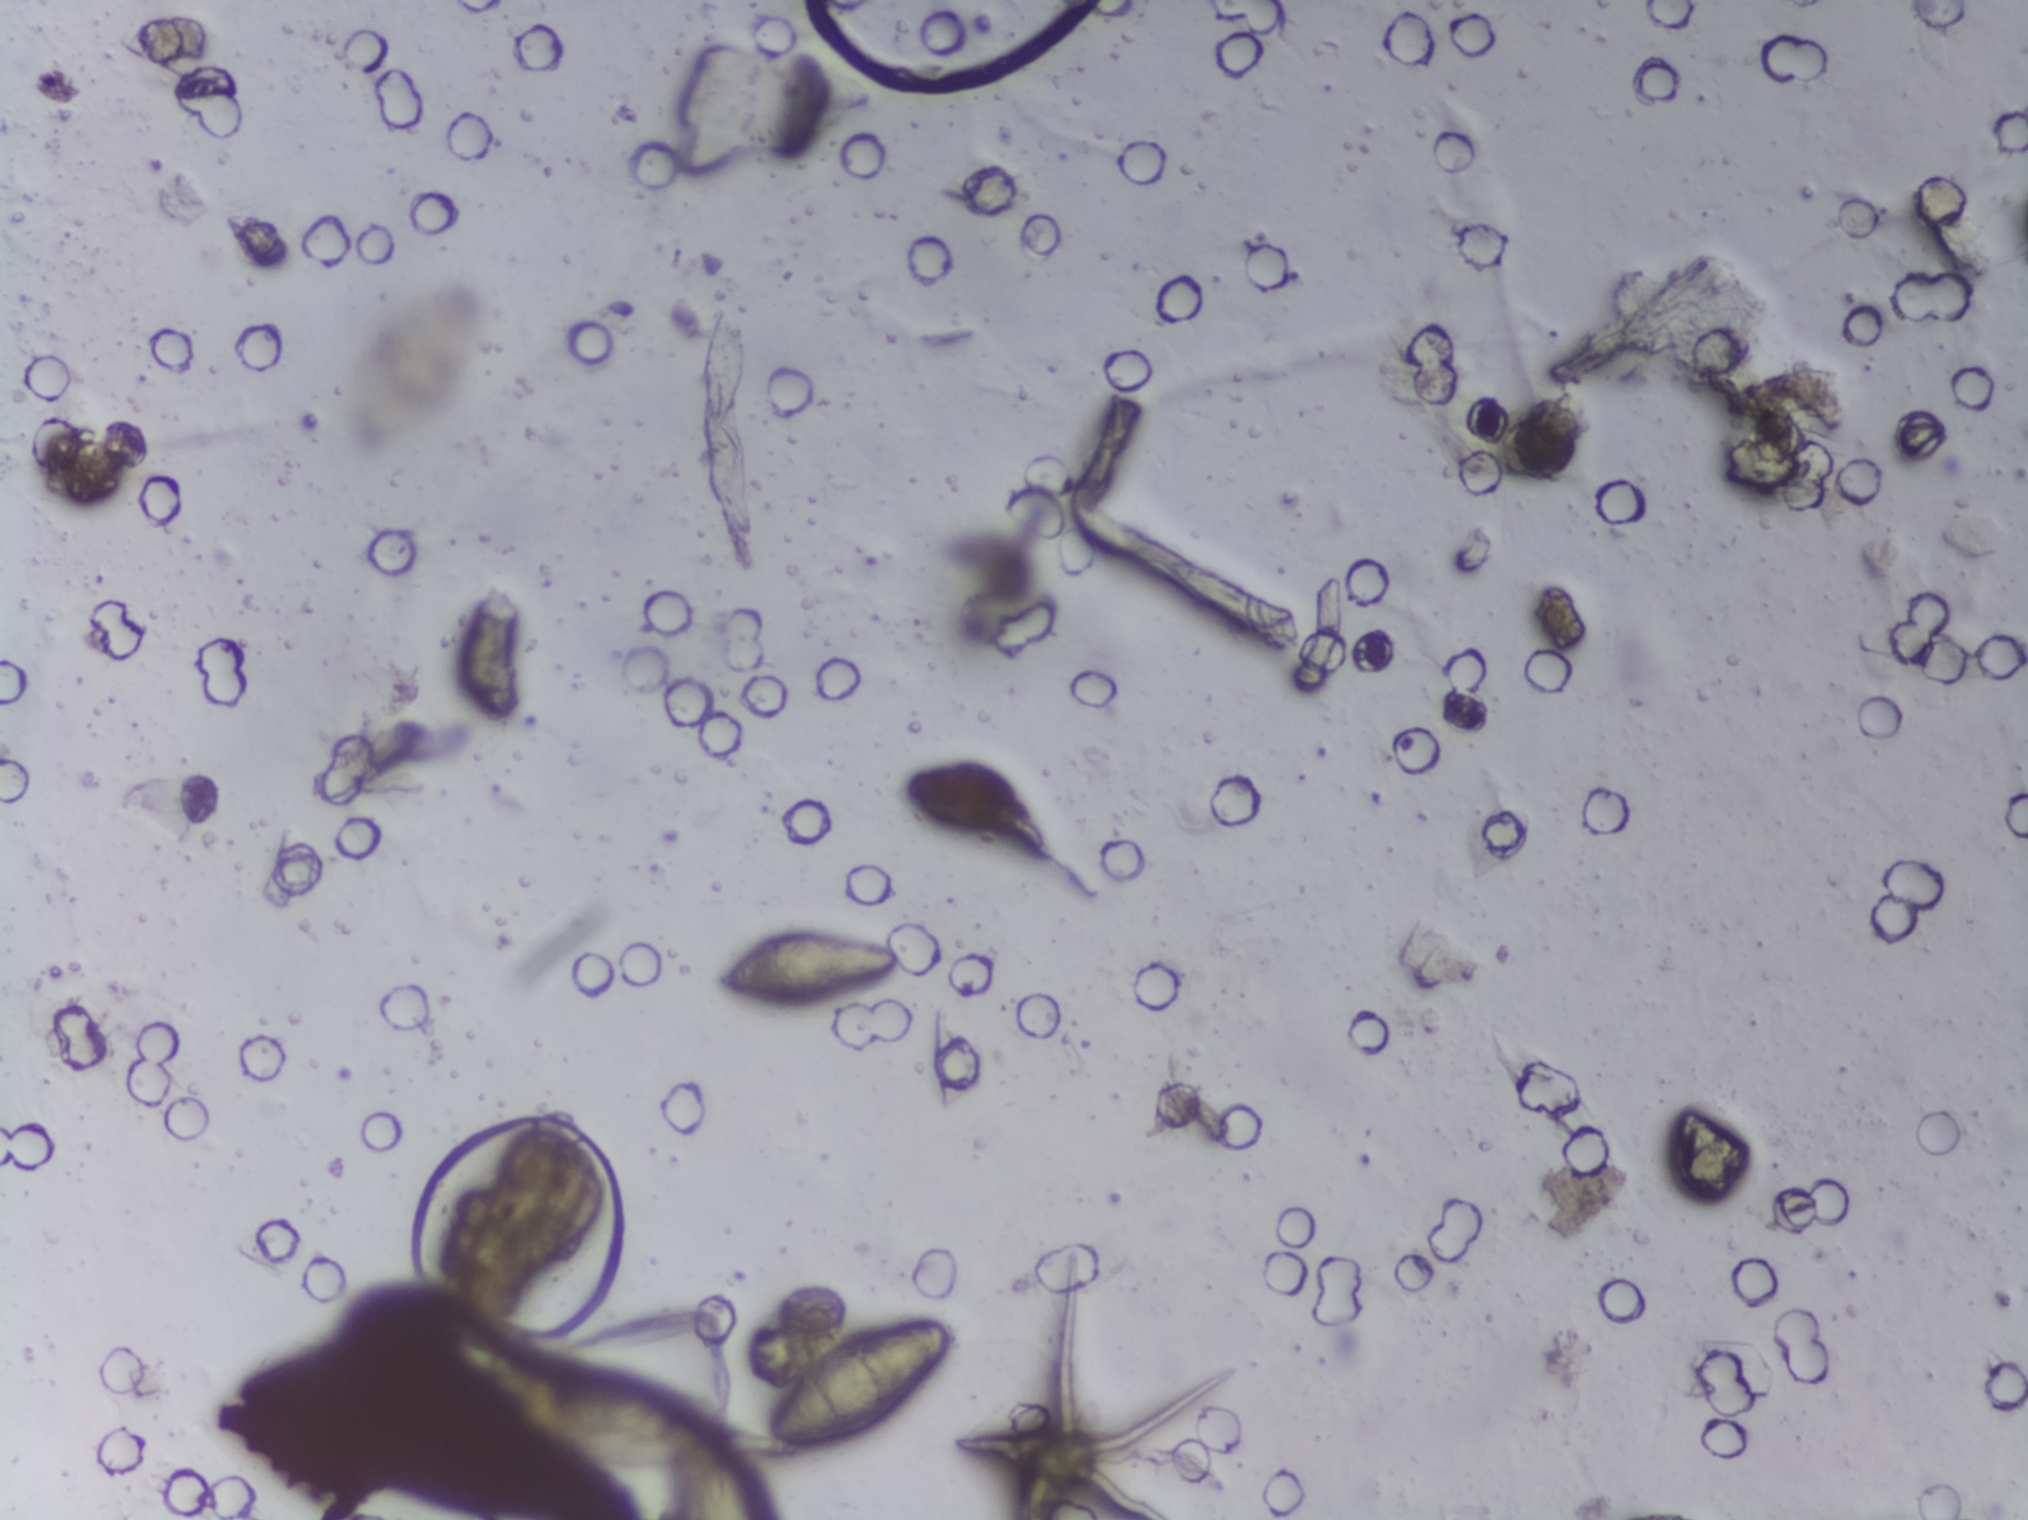
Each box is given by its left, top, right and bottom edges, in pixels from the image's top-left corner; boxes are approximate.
Schistosoma egg areas, outlined: (left=712, top=923, right=901, bottom=1013); (left=757, top=1315, right=953, bottom=1451). Eggs that touch can end up inside the same outlined area.
One field of view of a urine filter membrane, 4× objective, 2028 × 1520 pixels. Field of view: about 1.5 mm wide and 1.1 mm high.